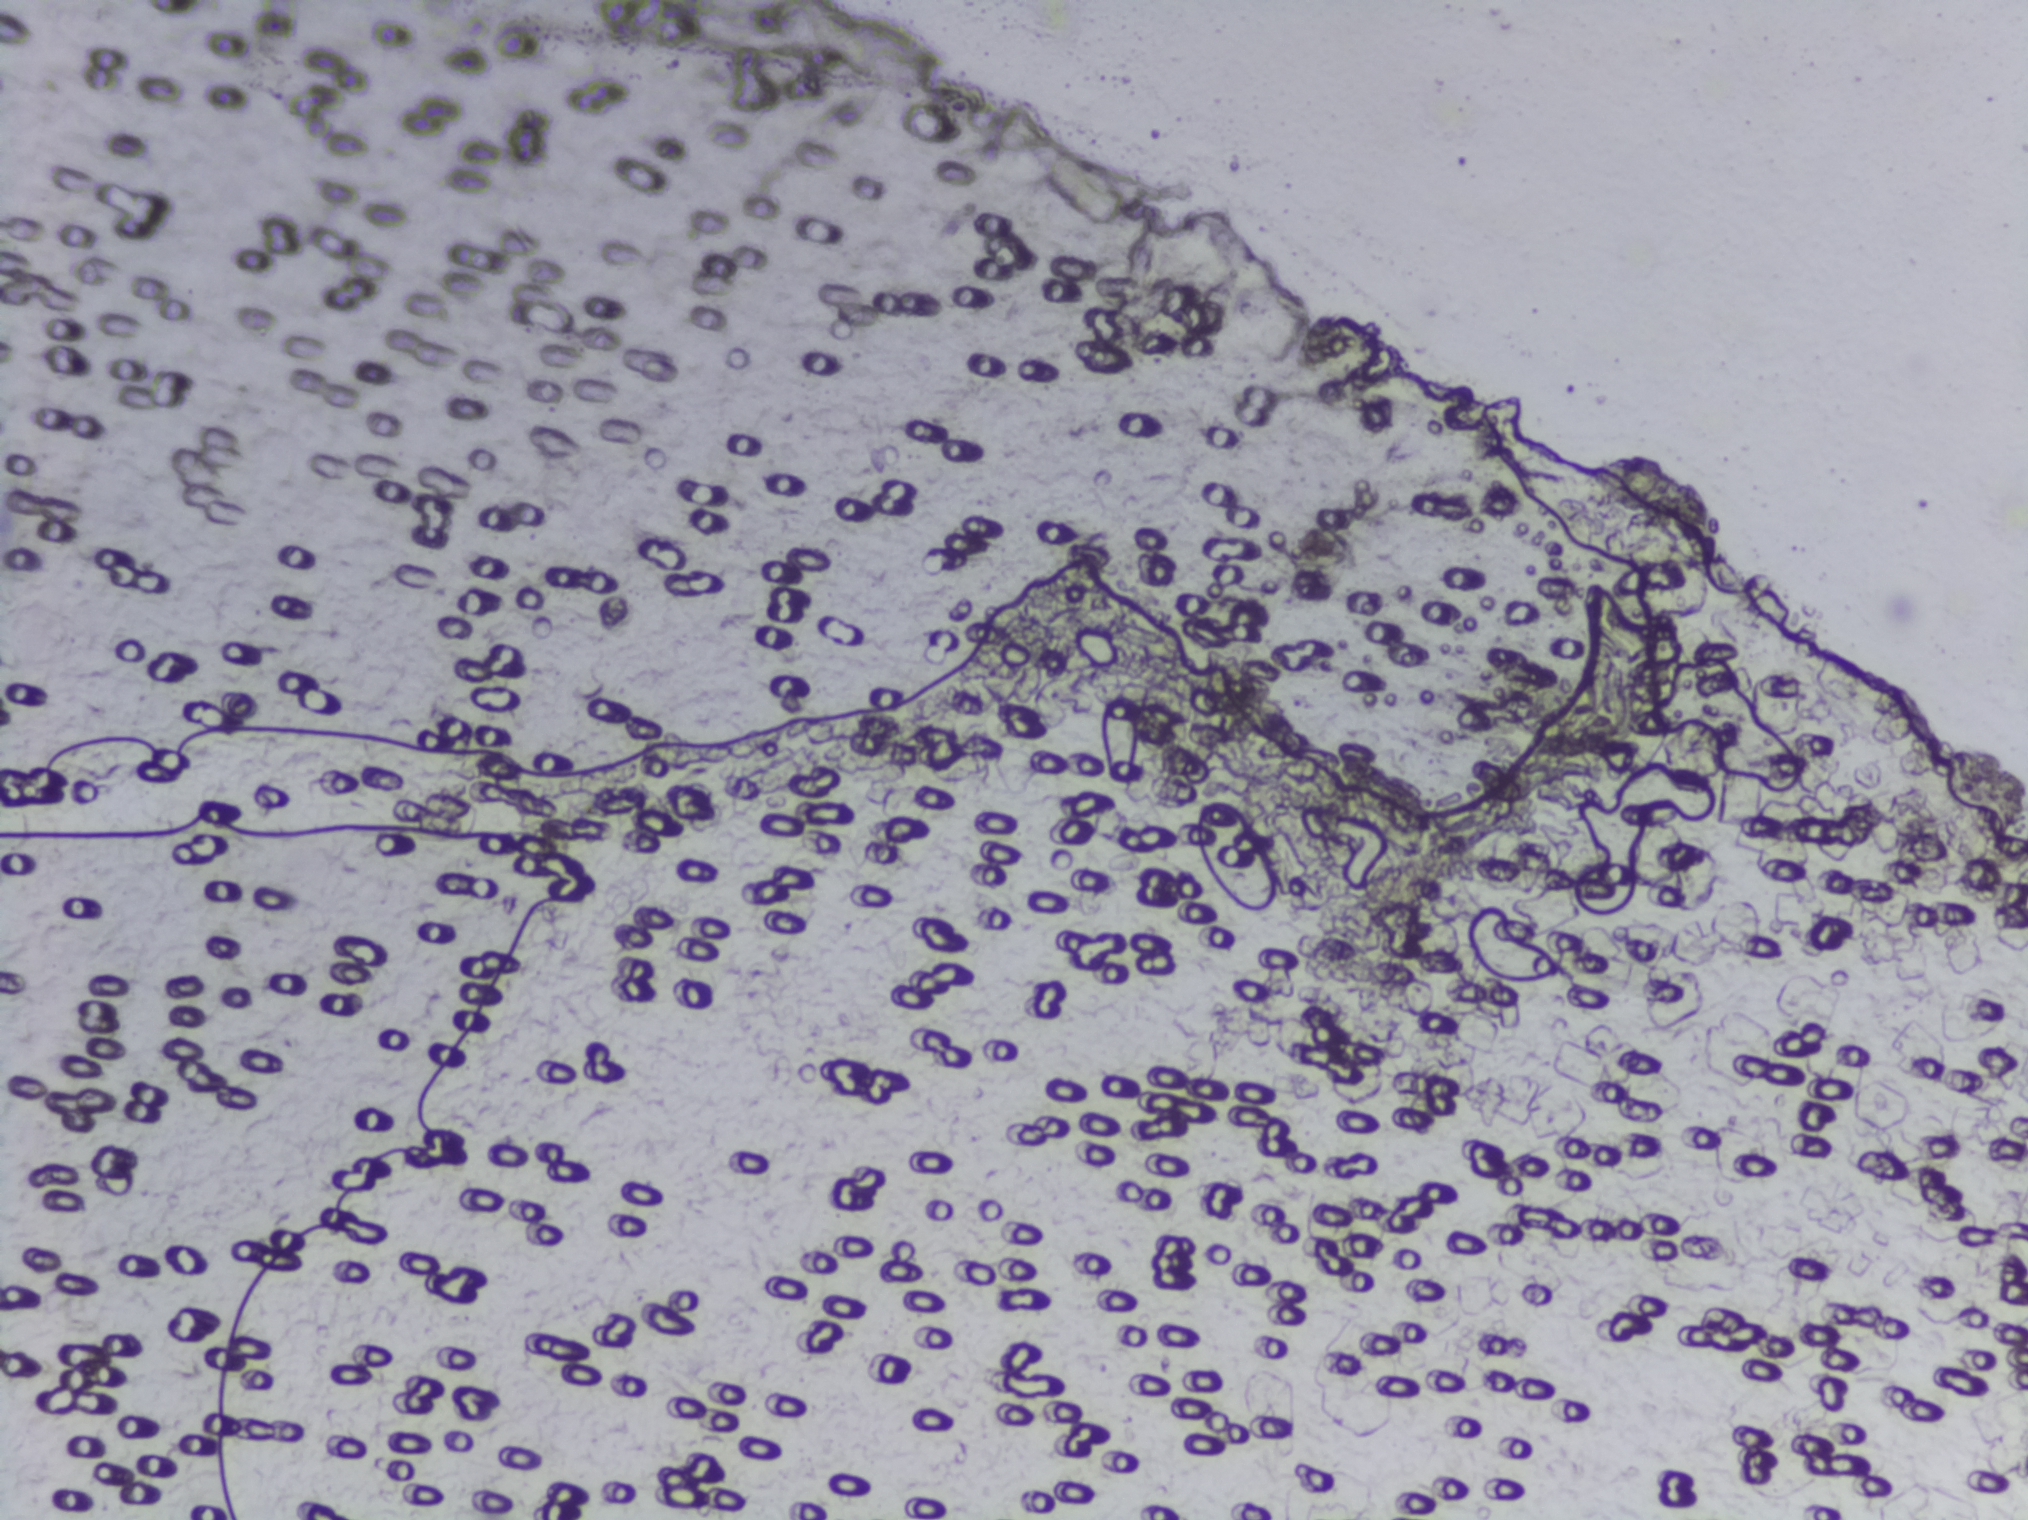
Urine filtration membrane under a 4× objective, photographed by an automated digital microscope.
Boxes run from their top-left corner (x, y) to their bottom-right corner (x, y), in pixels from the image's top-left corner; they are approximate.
Schistosoma eggs: none outlined.